One field of view of a urine filter membrane, 4× objective, 2028 × 1520 pixels.
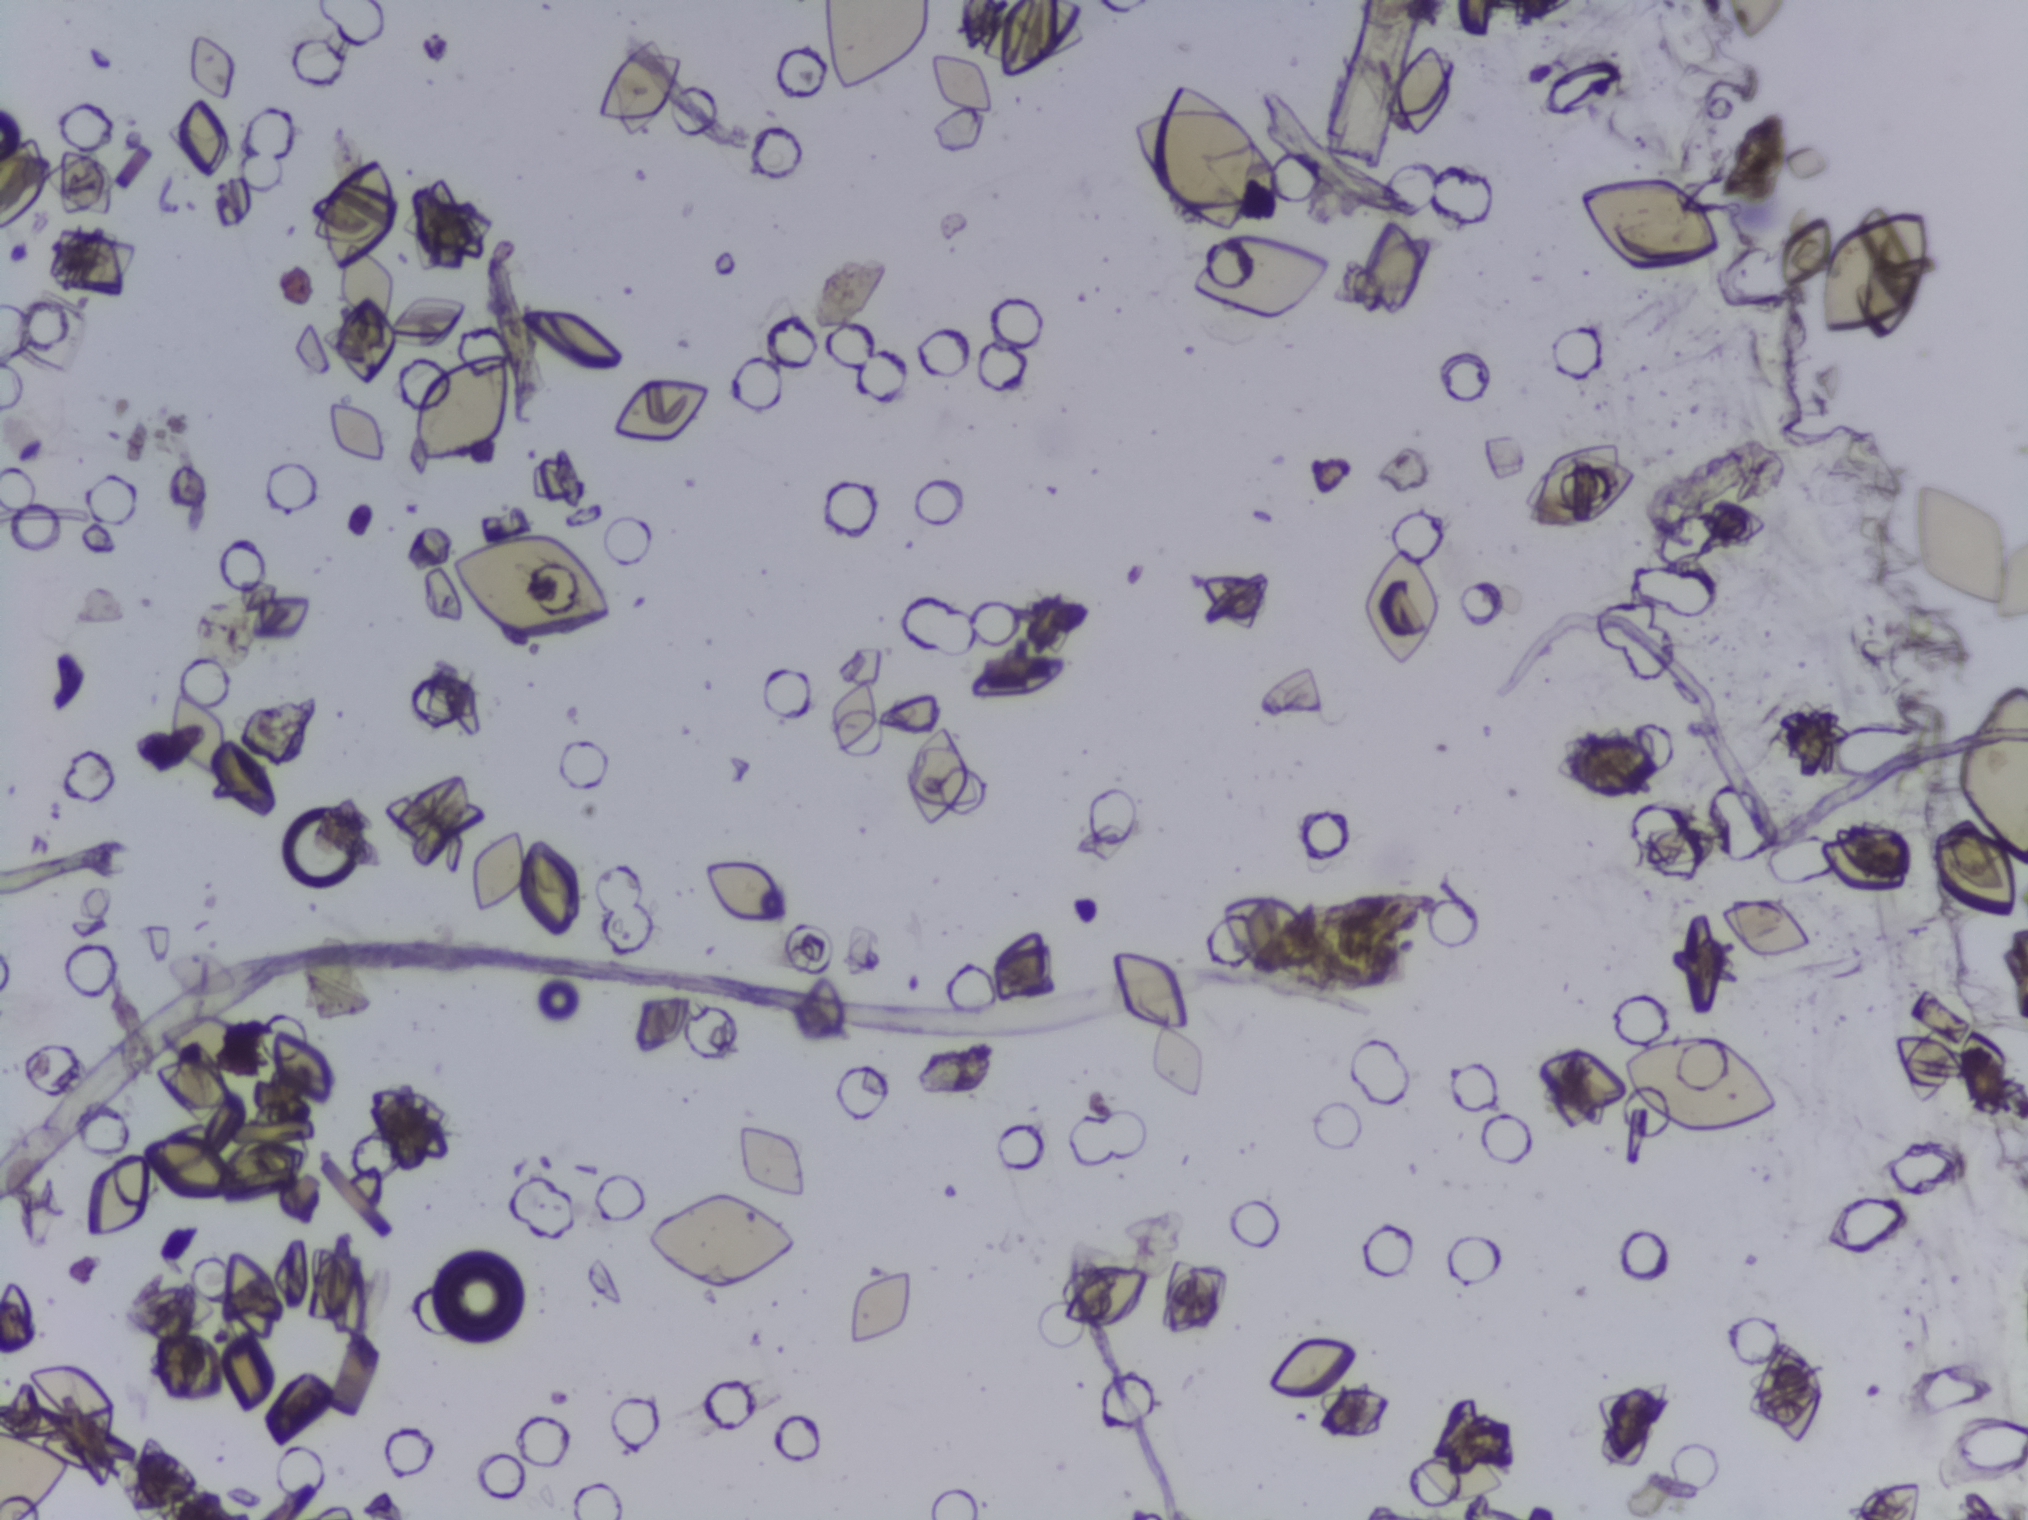
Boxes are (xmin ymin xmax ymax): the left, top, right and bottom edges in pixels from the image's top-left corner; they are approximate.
No Schistosoma egg is outlined in this image's expert annotation.